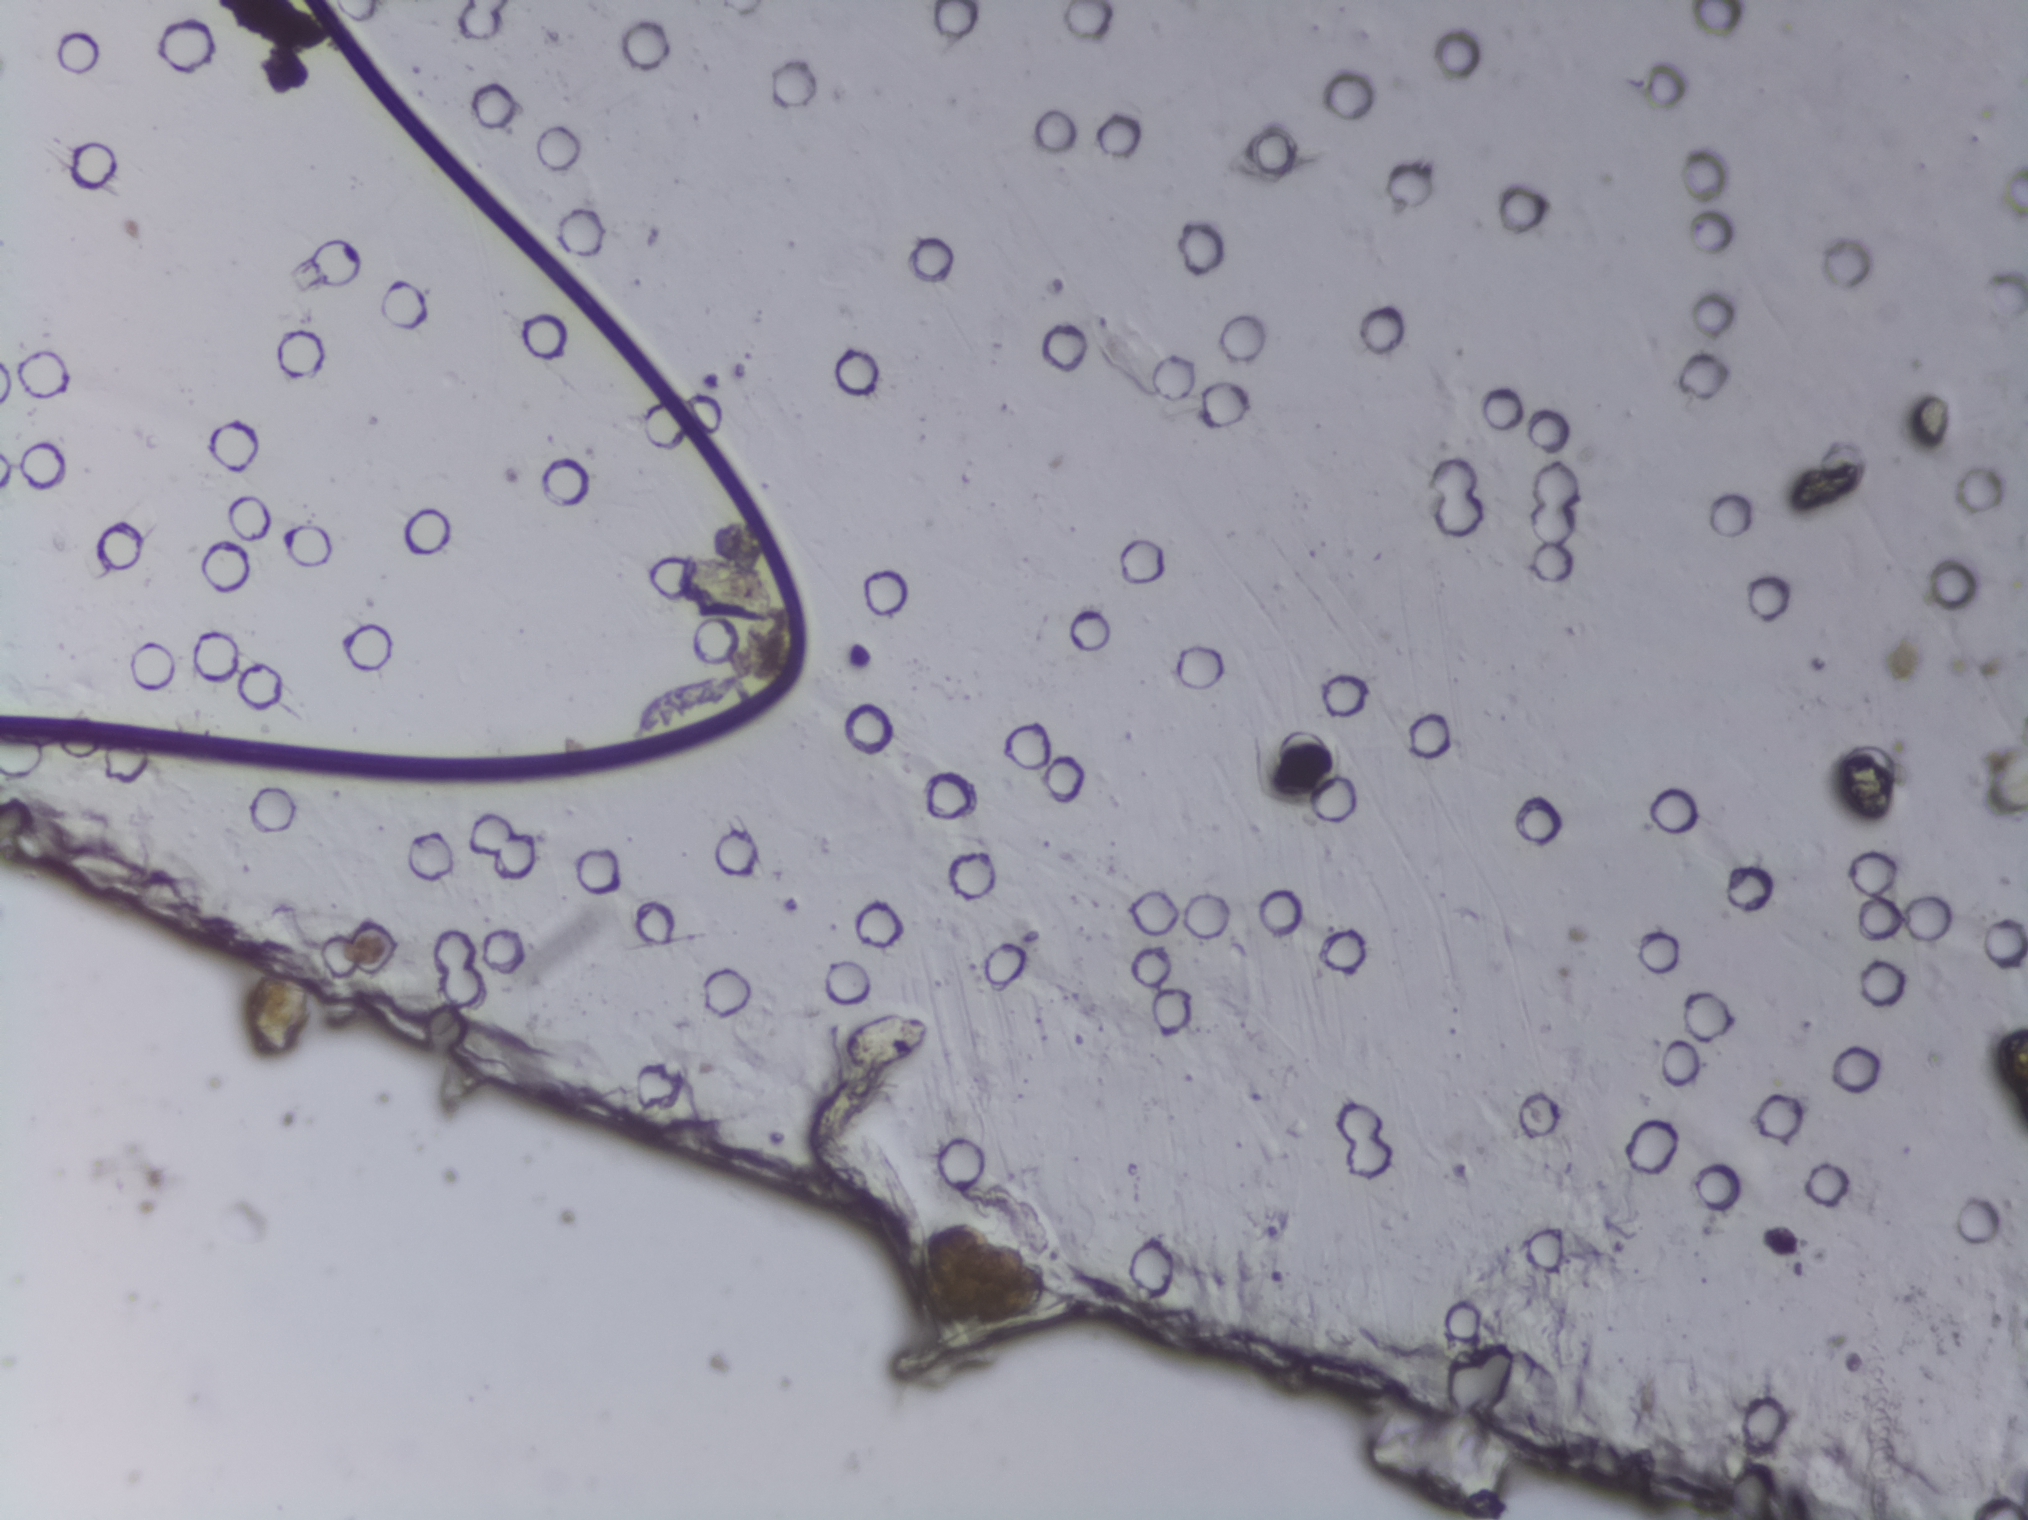
Urine filtration membrane under a 4× objective, photographed by an automated digital microscope. The field of view is about 1.5 mm × 1.1 mm.
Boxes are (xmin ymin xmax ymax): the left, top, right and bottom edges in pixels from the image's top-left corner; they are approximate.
No area of this image was outlined as a Schistosoma egg.